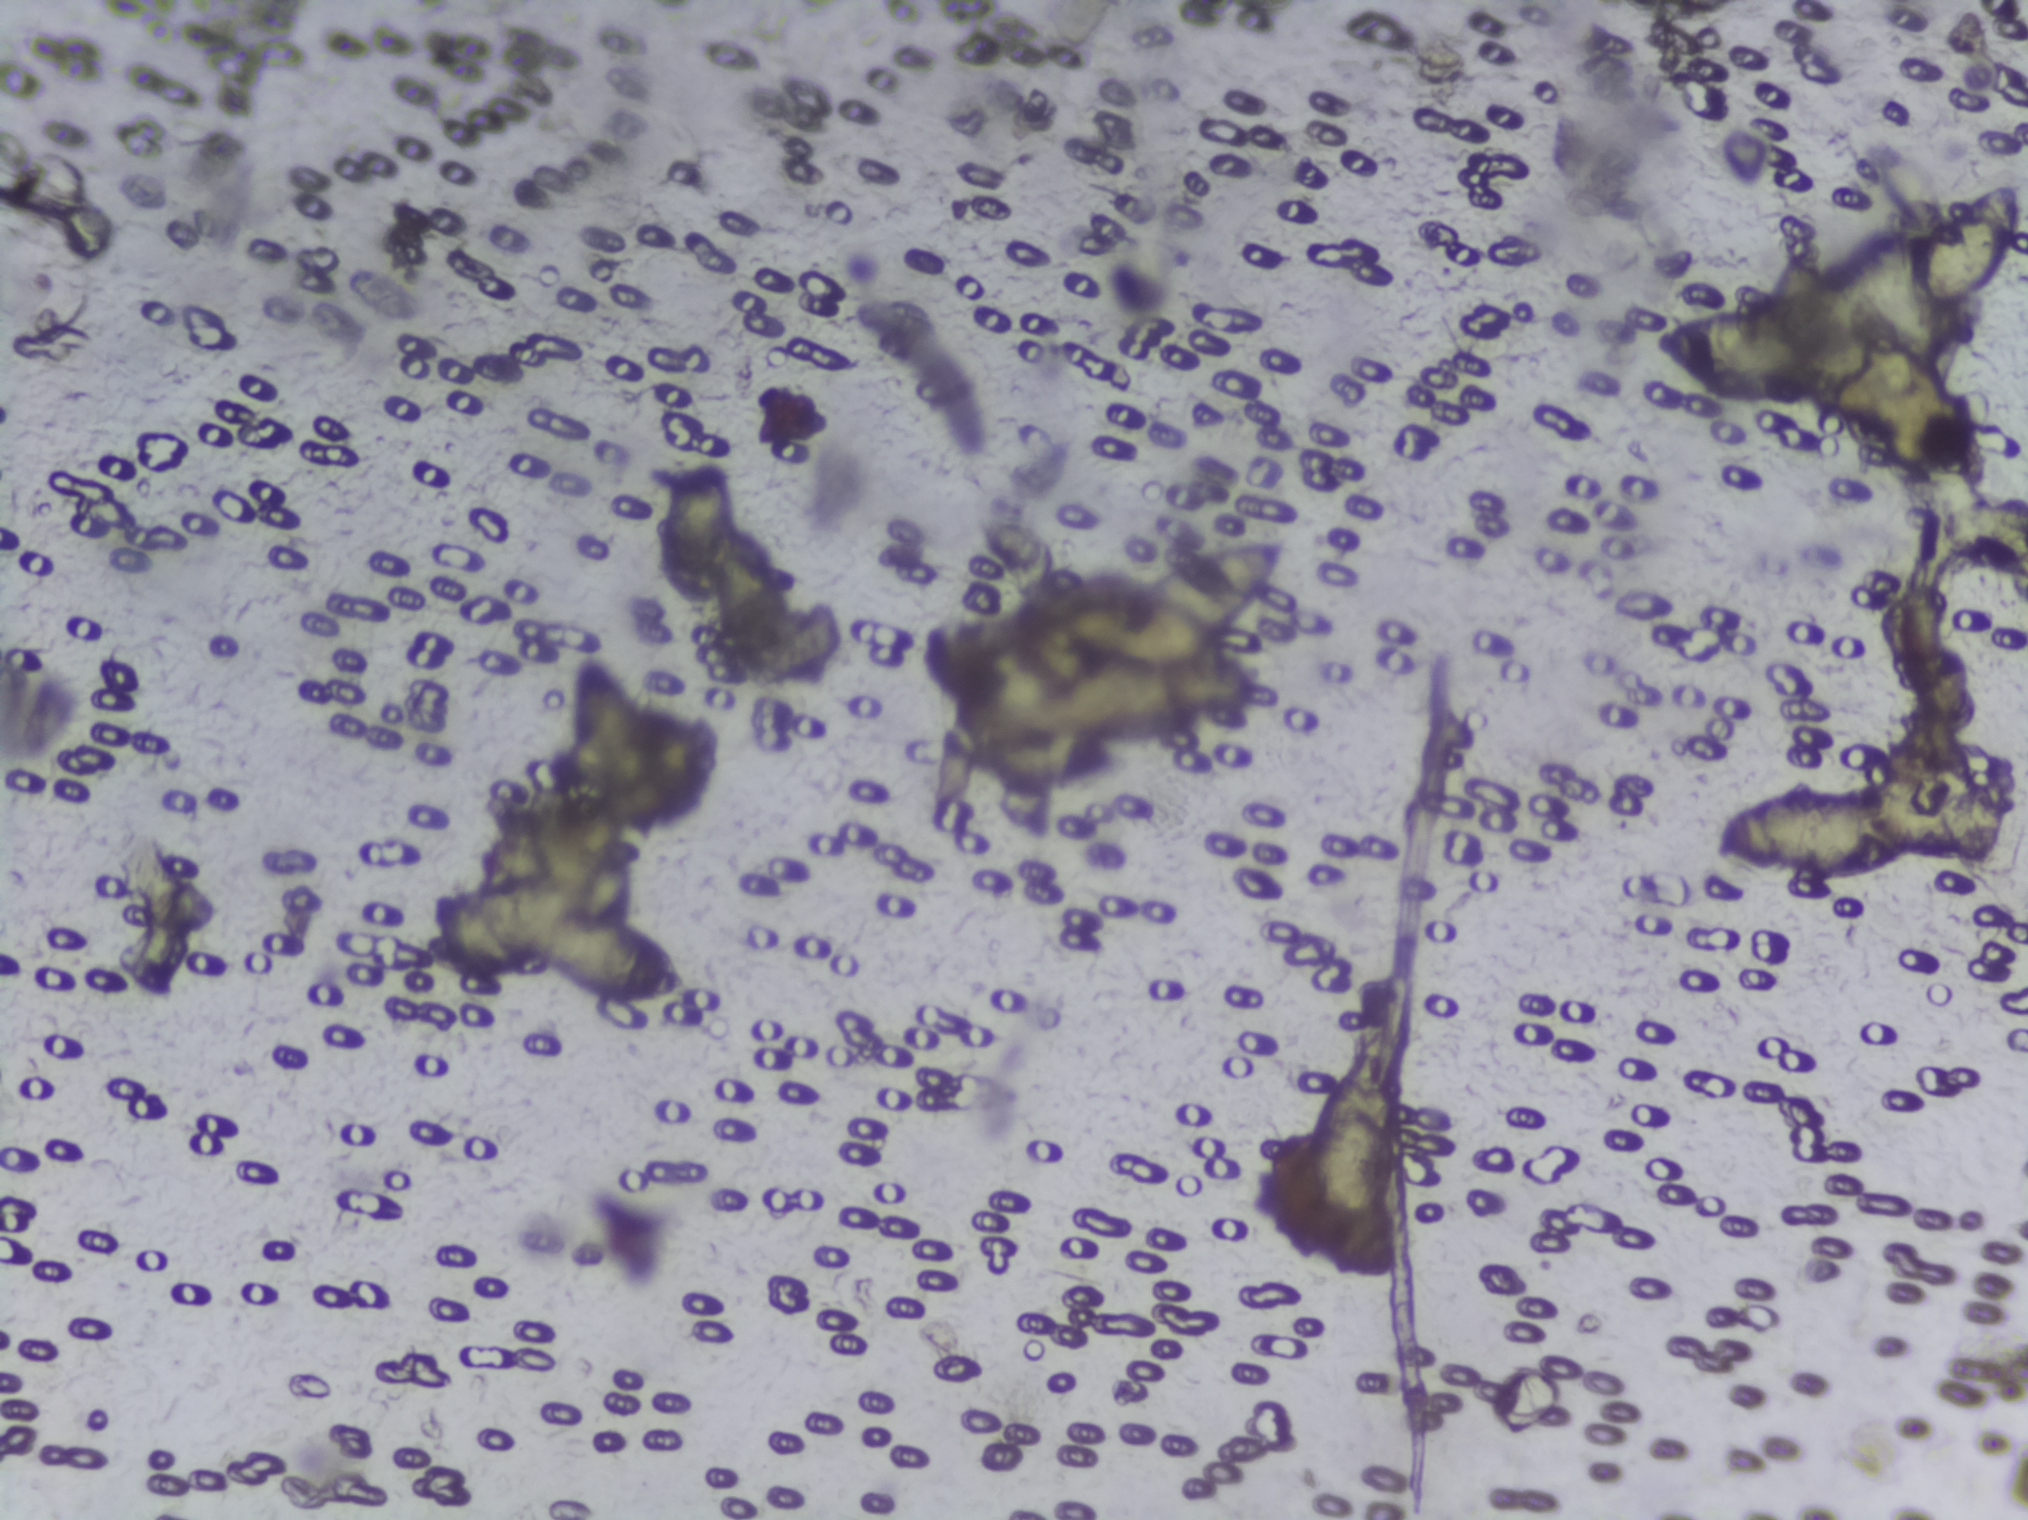
Urine filtration membrane under a 4× objective, photographed by an automated digital microscope.
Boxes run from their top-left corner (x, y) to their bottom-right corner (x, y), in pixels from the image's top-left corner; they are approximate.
Schistosoma eggs are outlined in eight areas of this image, listed from left to right: (526, 911) to (691, 1011); (552, 633) to (683, 851); (654, 457) to (795, 681); (943, 535) to (1299, 790) (eggs clustered together); (1249, 1049) to (1404, 1285); (1651, 304) to (1873, 400); (1720, 762) to (2015, 886); (1907, 177) to (2024, 319). An outlined area can hold more than one egg.